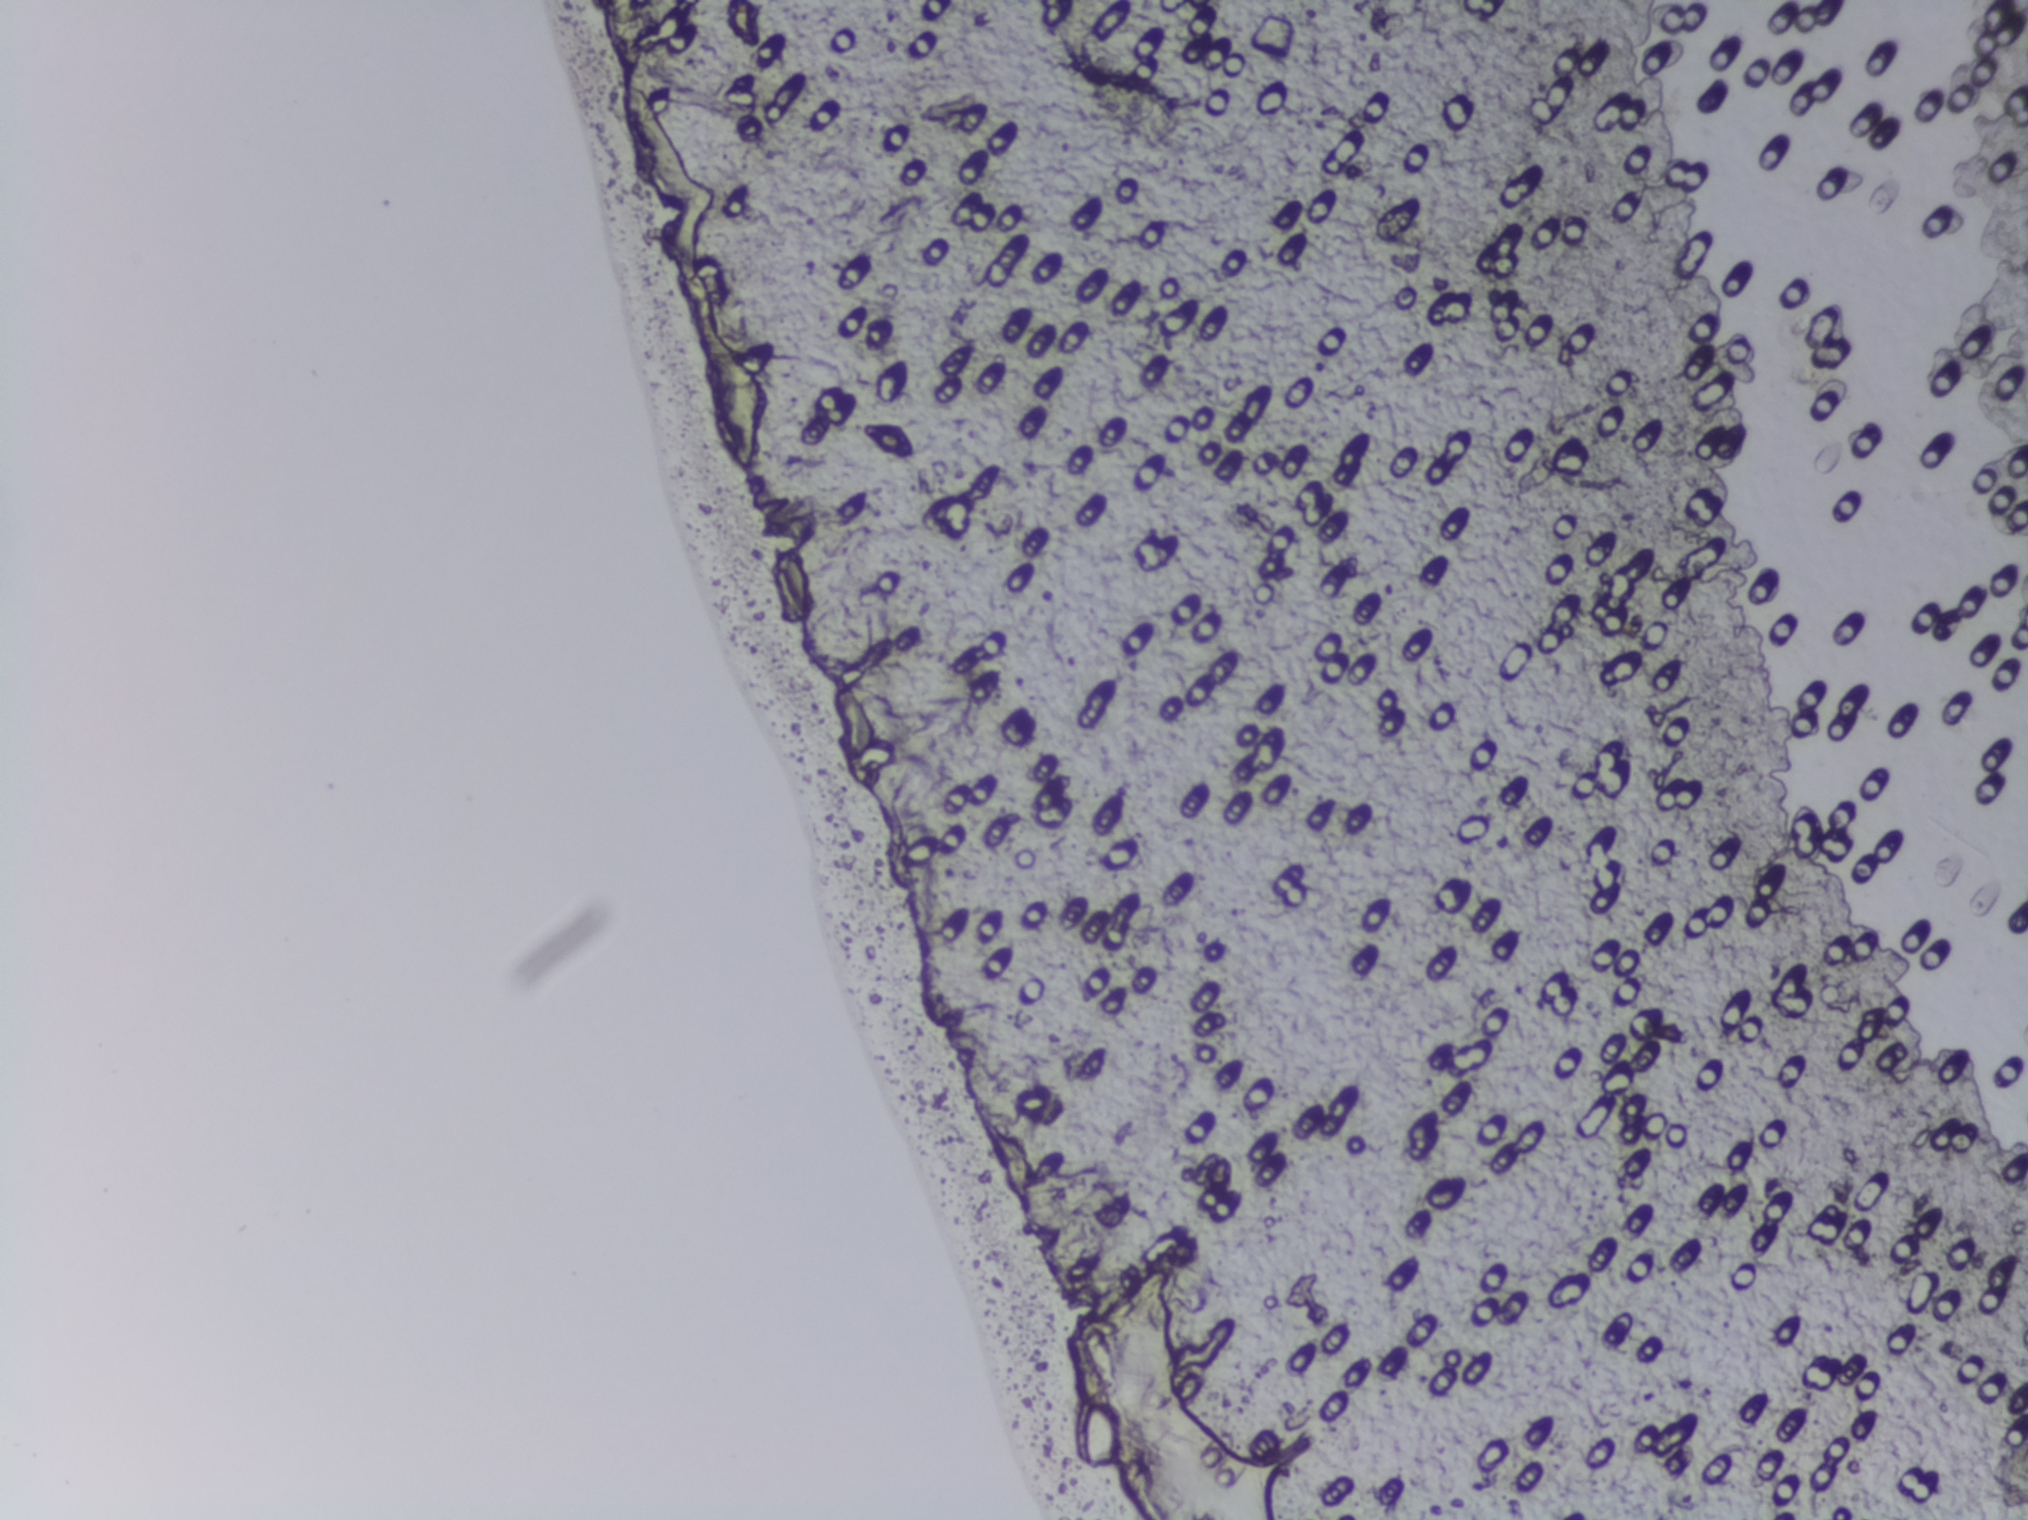
Photomicrograph of a urine filtration membrane, 4× objective.
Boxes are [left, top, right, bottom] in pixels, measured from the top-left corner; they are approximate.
The expert annotation marks no Schistosoma egg in this field of view.